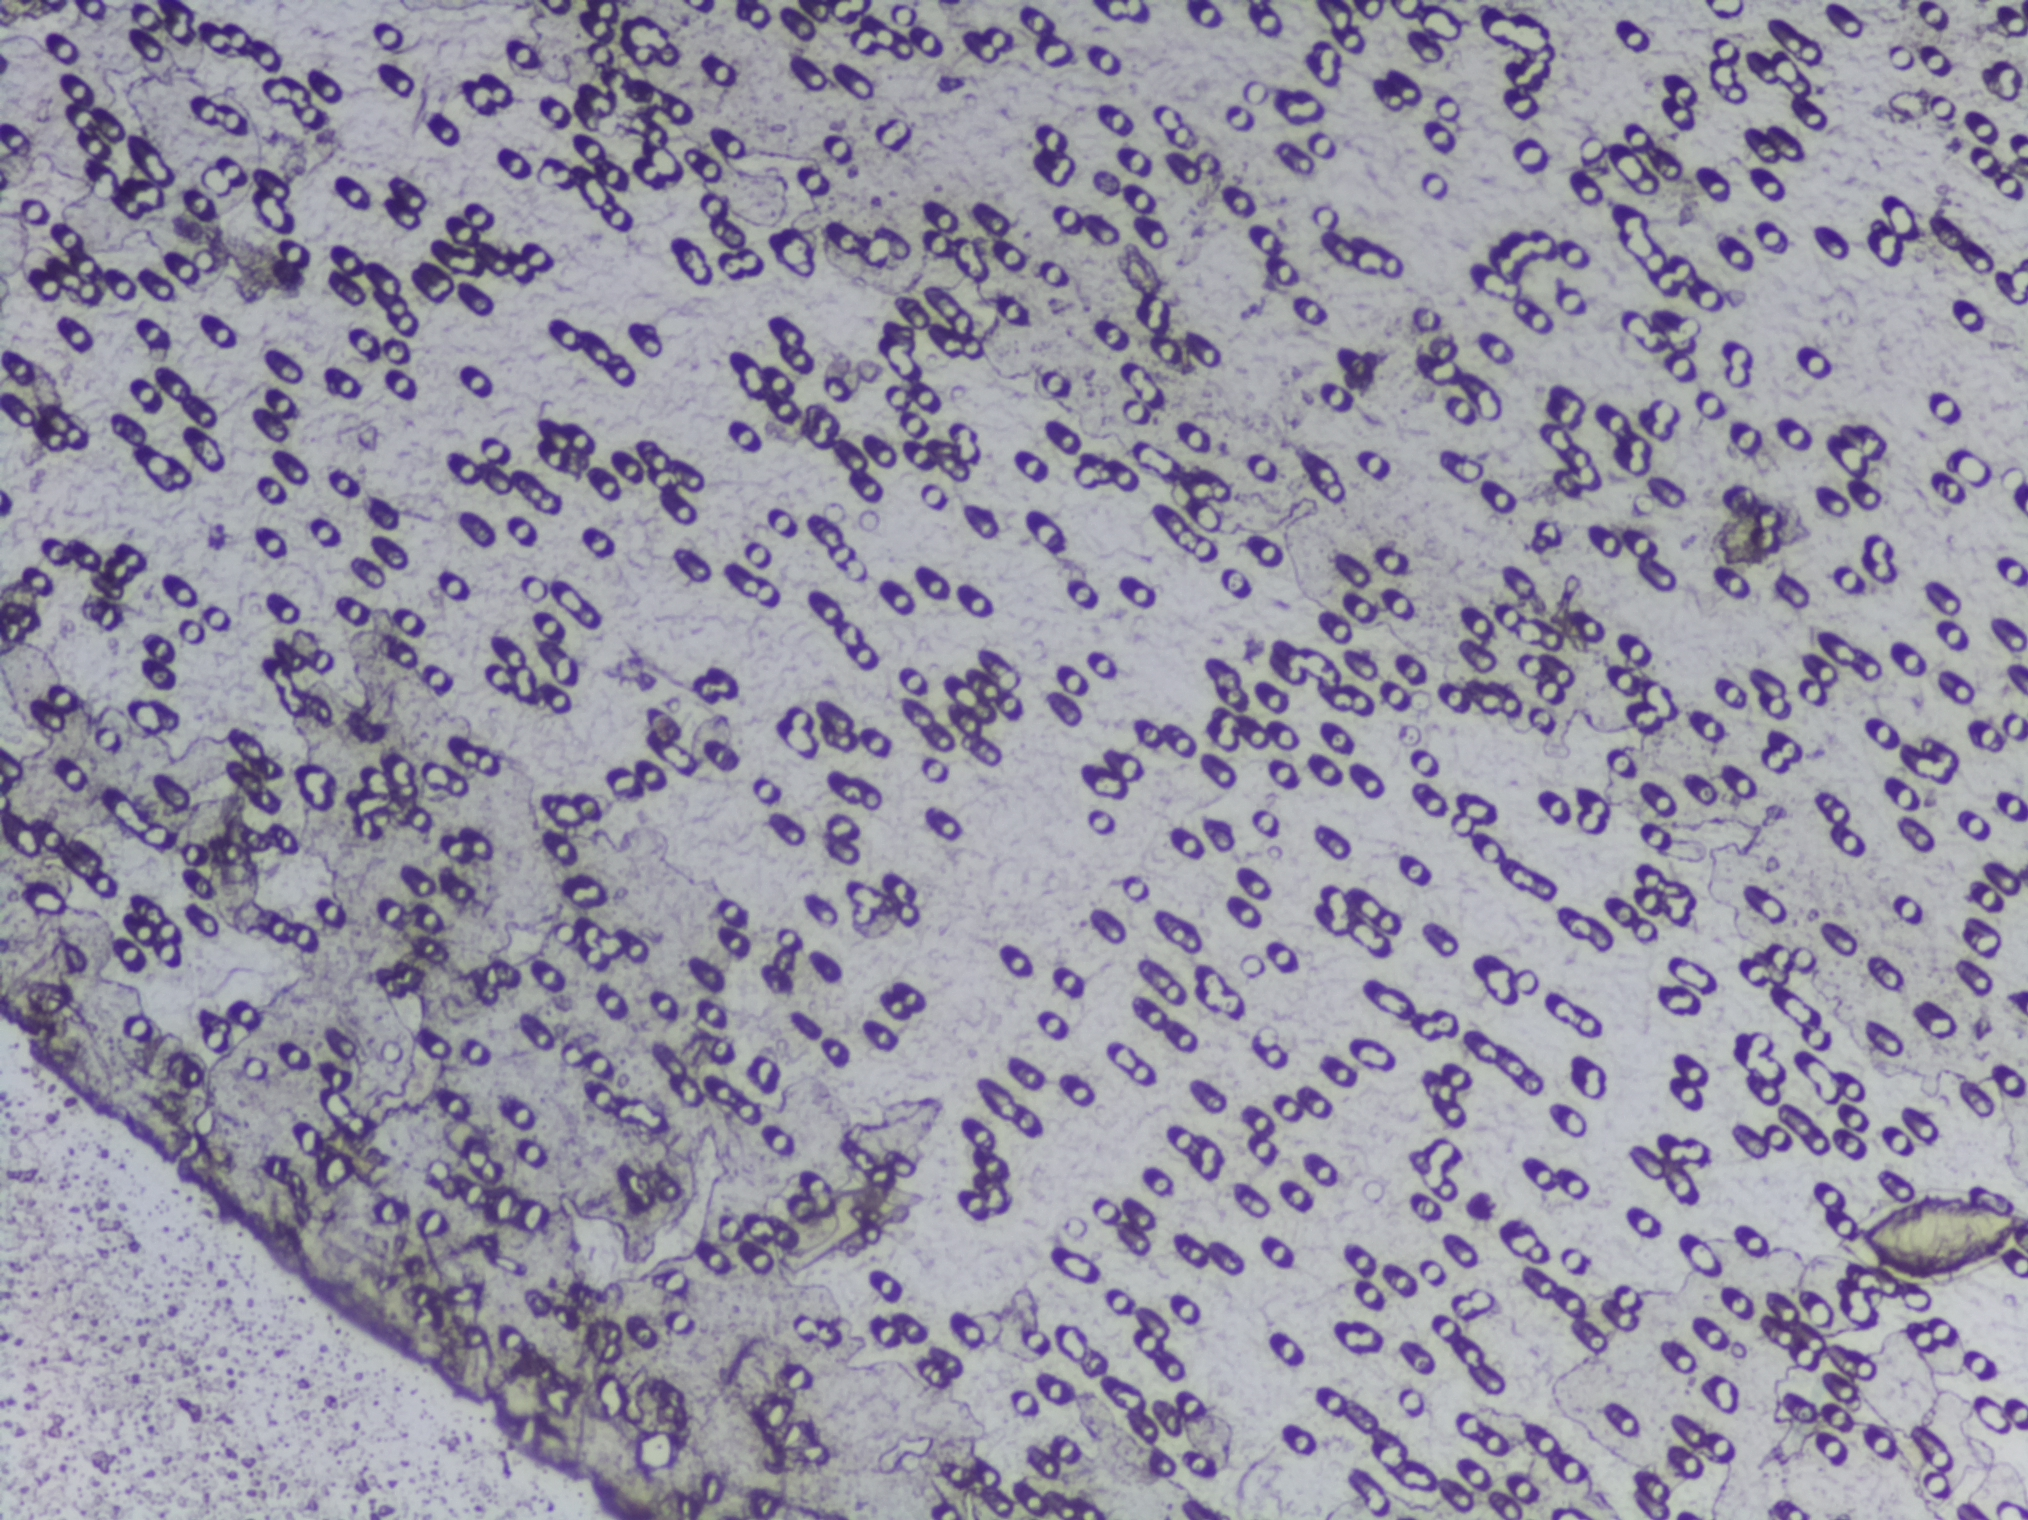
Urine filter membrane photographed through a 4× microscope objective.
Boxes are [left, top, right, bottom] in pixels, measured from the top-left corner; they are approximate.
Schistosoma eggs are outlined in one area of this image: [1830, 1186, 2027, 1306] (reaching the right edge of the frame). The marked pixels themselves, not the box around them, cover about 0.6% of the image. An outlined area can hold more than one egg.